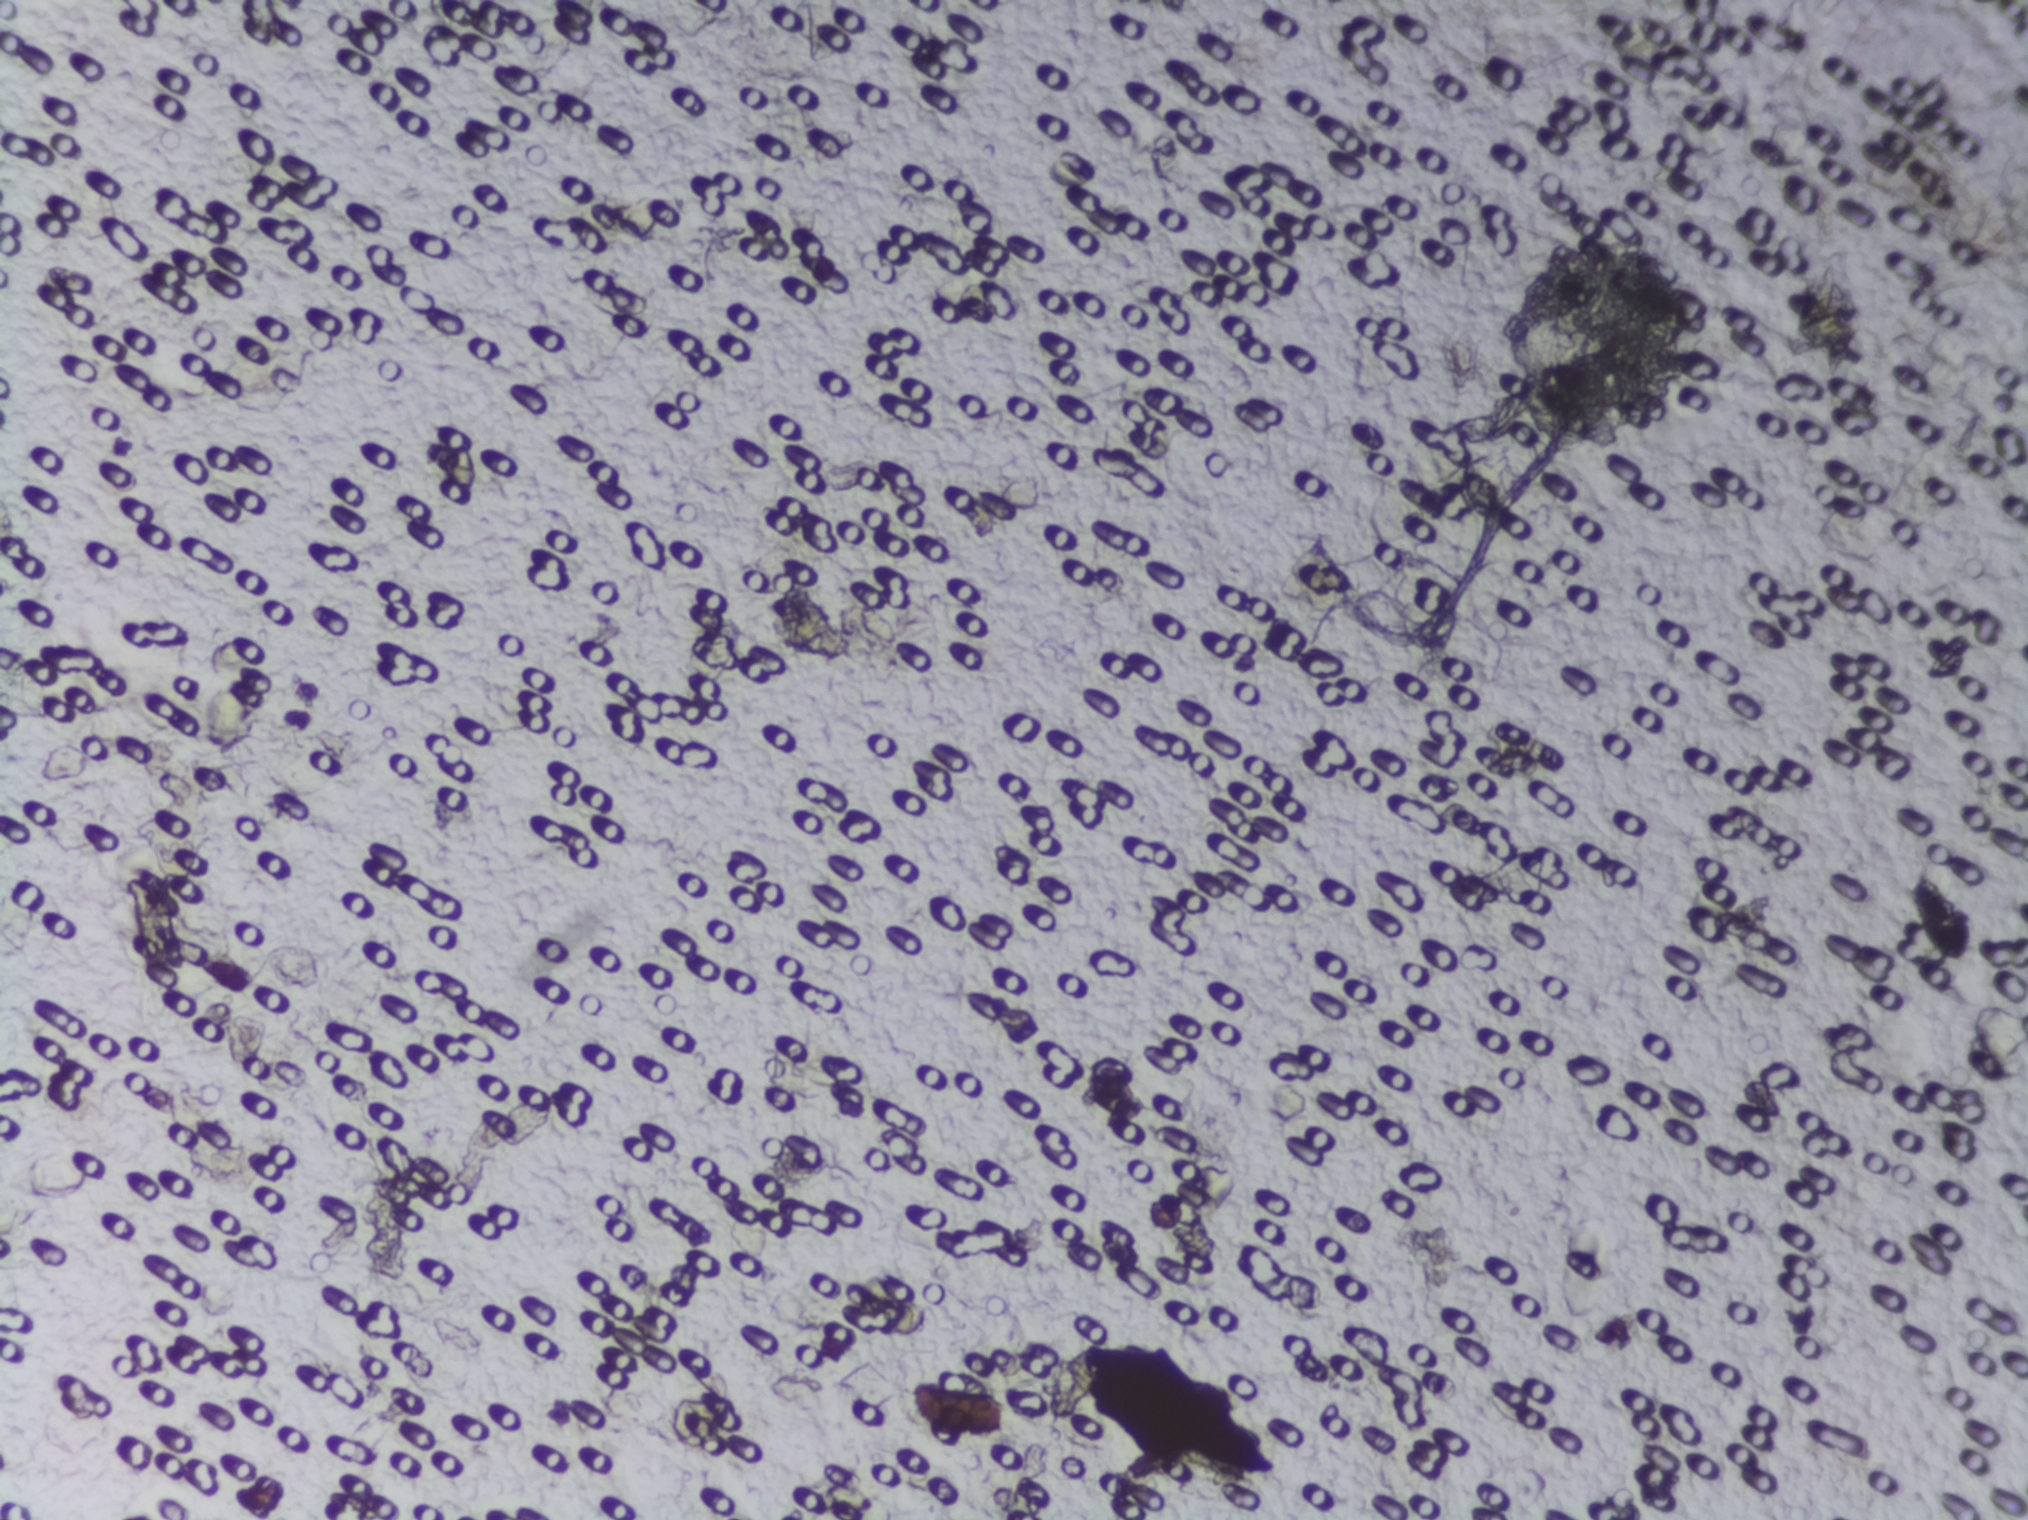
One field of view of a urine filter membrane, 4× objective, 2028 × 1520 pixels. The image covers about 1.5 × 1.1 mm of the membrane.
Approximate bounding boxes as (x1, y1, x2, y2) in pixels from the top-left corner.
The expert annotation outlines Schistosoma eggs at (1045, 1347, 1099, 1425); (1458, 469, 1500, 517); (1914, 872, 1972, 963). Marked pixels, not the boxes around them: about 0.3% of the image. An outlined area can hold more than one egg.